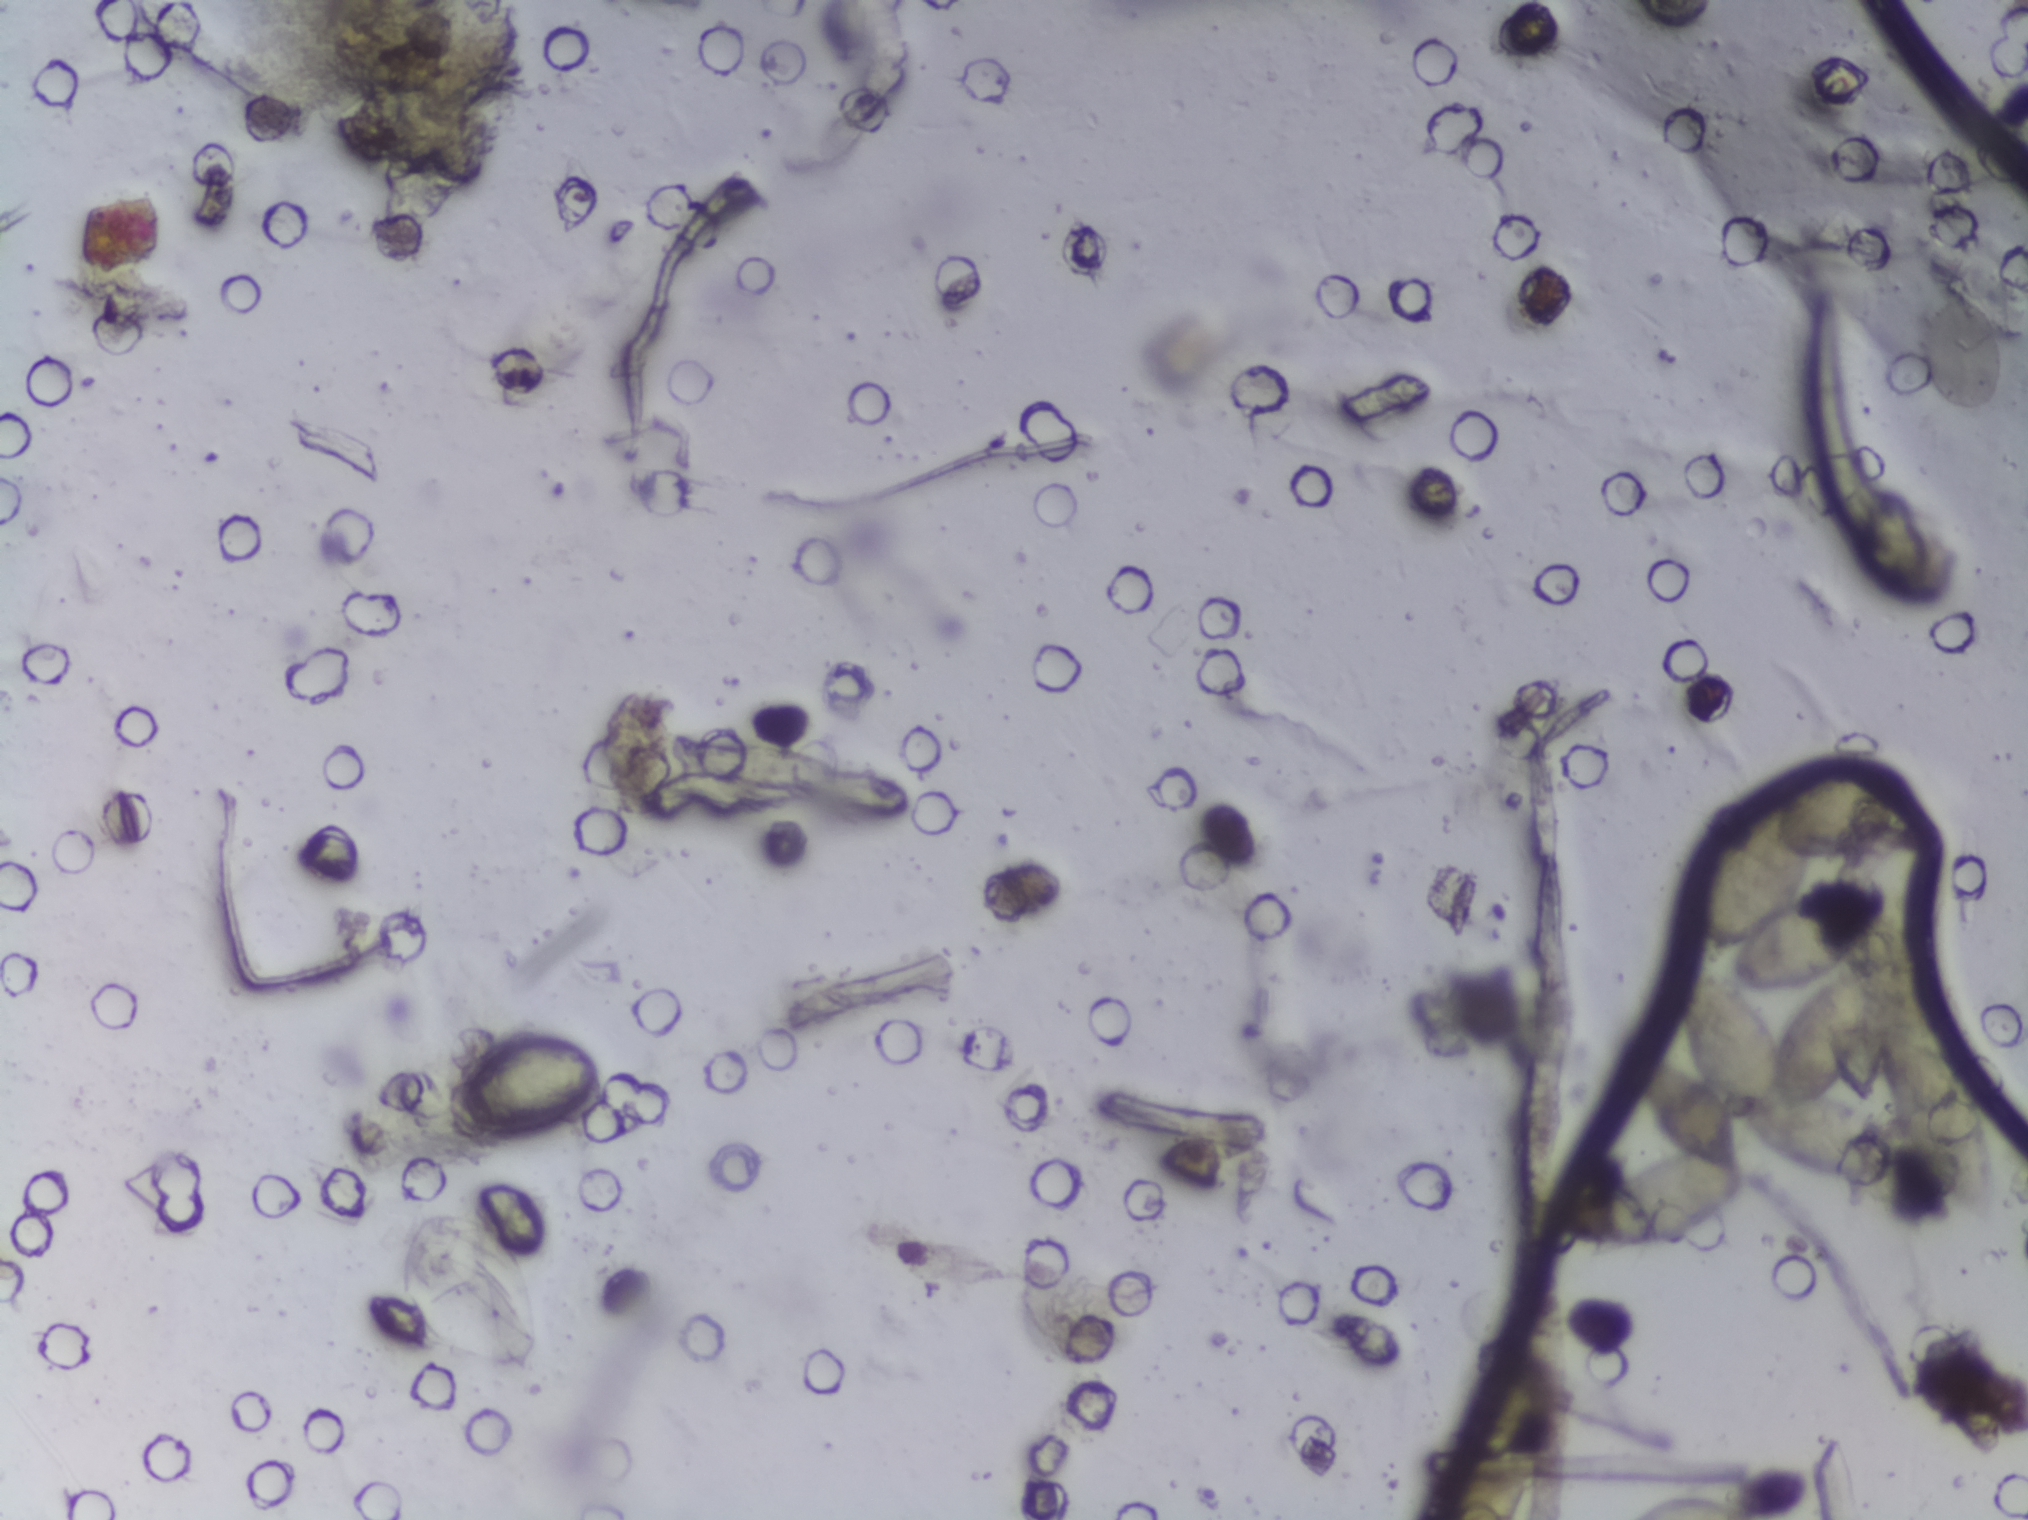
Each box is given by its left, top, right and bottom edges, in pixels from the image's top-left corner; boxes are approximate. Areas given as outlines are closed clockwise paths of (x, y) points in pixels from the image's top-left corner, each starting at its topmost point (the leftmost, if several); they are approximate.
The expert annotation outlines Schistosoma eggs in seven areas, left to right: box (left=394, top=1209, right=536, bottom=1382); box (left=440, top=1037, right=602, bottom=1133); box (left=1446, top=1337, right=1546, bottom=1519) (reaching the bottom edge of the frame); outline (1865, 752), (1904, 767), (1903, 803), (1875, 838), (1831, 859), (1811, 860), (1801, 891), (1876, 886), (1879, 907), (1839, 966), (1796, 991), (1745, 995), (1776, 1036), (1796, 999), (1827, 976), (1867, 971), (1869, 1002), (1861, 1029), (1828, 1094), (1861, 1108), (1880, 1126), (1888, 1148), (1884, 1169), (1870, 1181), (1814, 1174), (1750, 1138), (1730, 1108), (1745, 1187), (1736, 1208), (1712, 1232), (1660, 1254), (1617, 1253), (1564, 1235), (1562, 1220), (1585, 1192), (1670, 1150), (1656, 1141), (1630, 1099), (1627, 1073), (1636, 1053), (1651, 1047), (1690, 1064), (1677, 1015), (1677, 978), (1689, 965), (1721, 976), (1724, 956), (1708, 957), (1711, 964), (1705, 964), (1696, 954), (1698, 897), (1711, 855), (1736, 820), (1778, 789), (1793, 767) (eggs clustered together); box (left=1887, top=1024, right=1998, bottom=1215); box (left=1910, top=1330, right=2006, bottom=1460); box (left=1918, top=286, right=2004, bottom=419). An outlined area can hold more than one egg.
Microscope photograph (4× objective) of a membrane that a urine sample was filtered through. Field of view: about 1.5 mm wide and 1.1 mm high.